Urine filtration membrane under a 4× objective, photographed by an automated digital microscope.
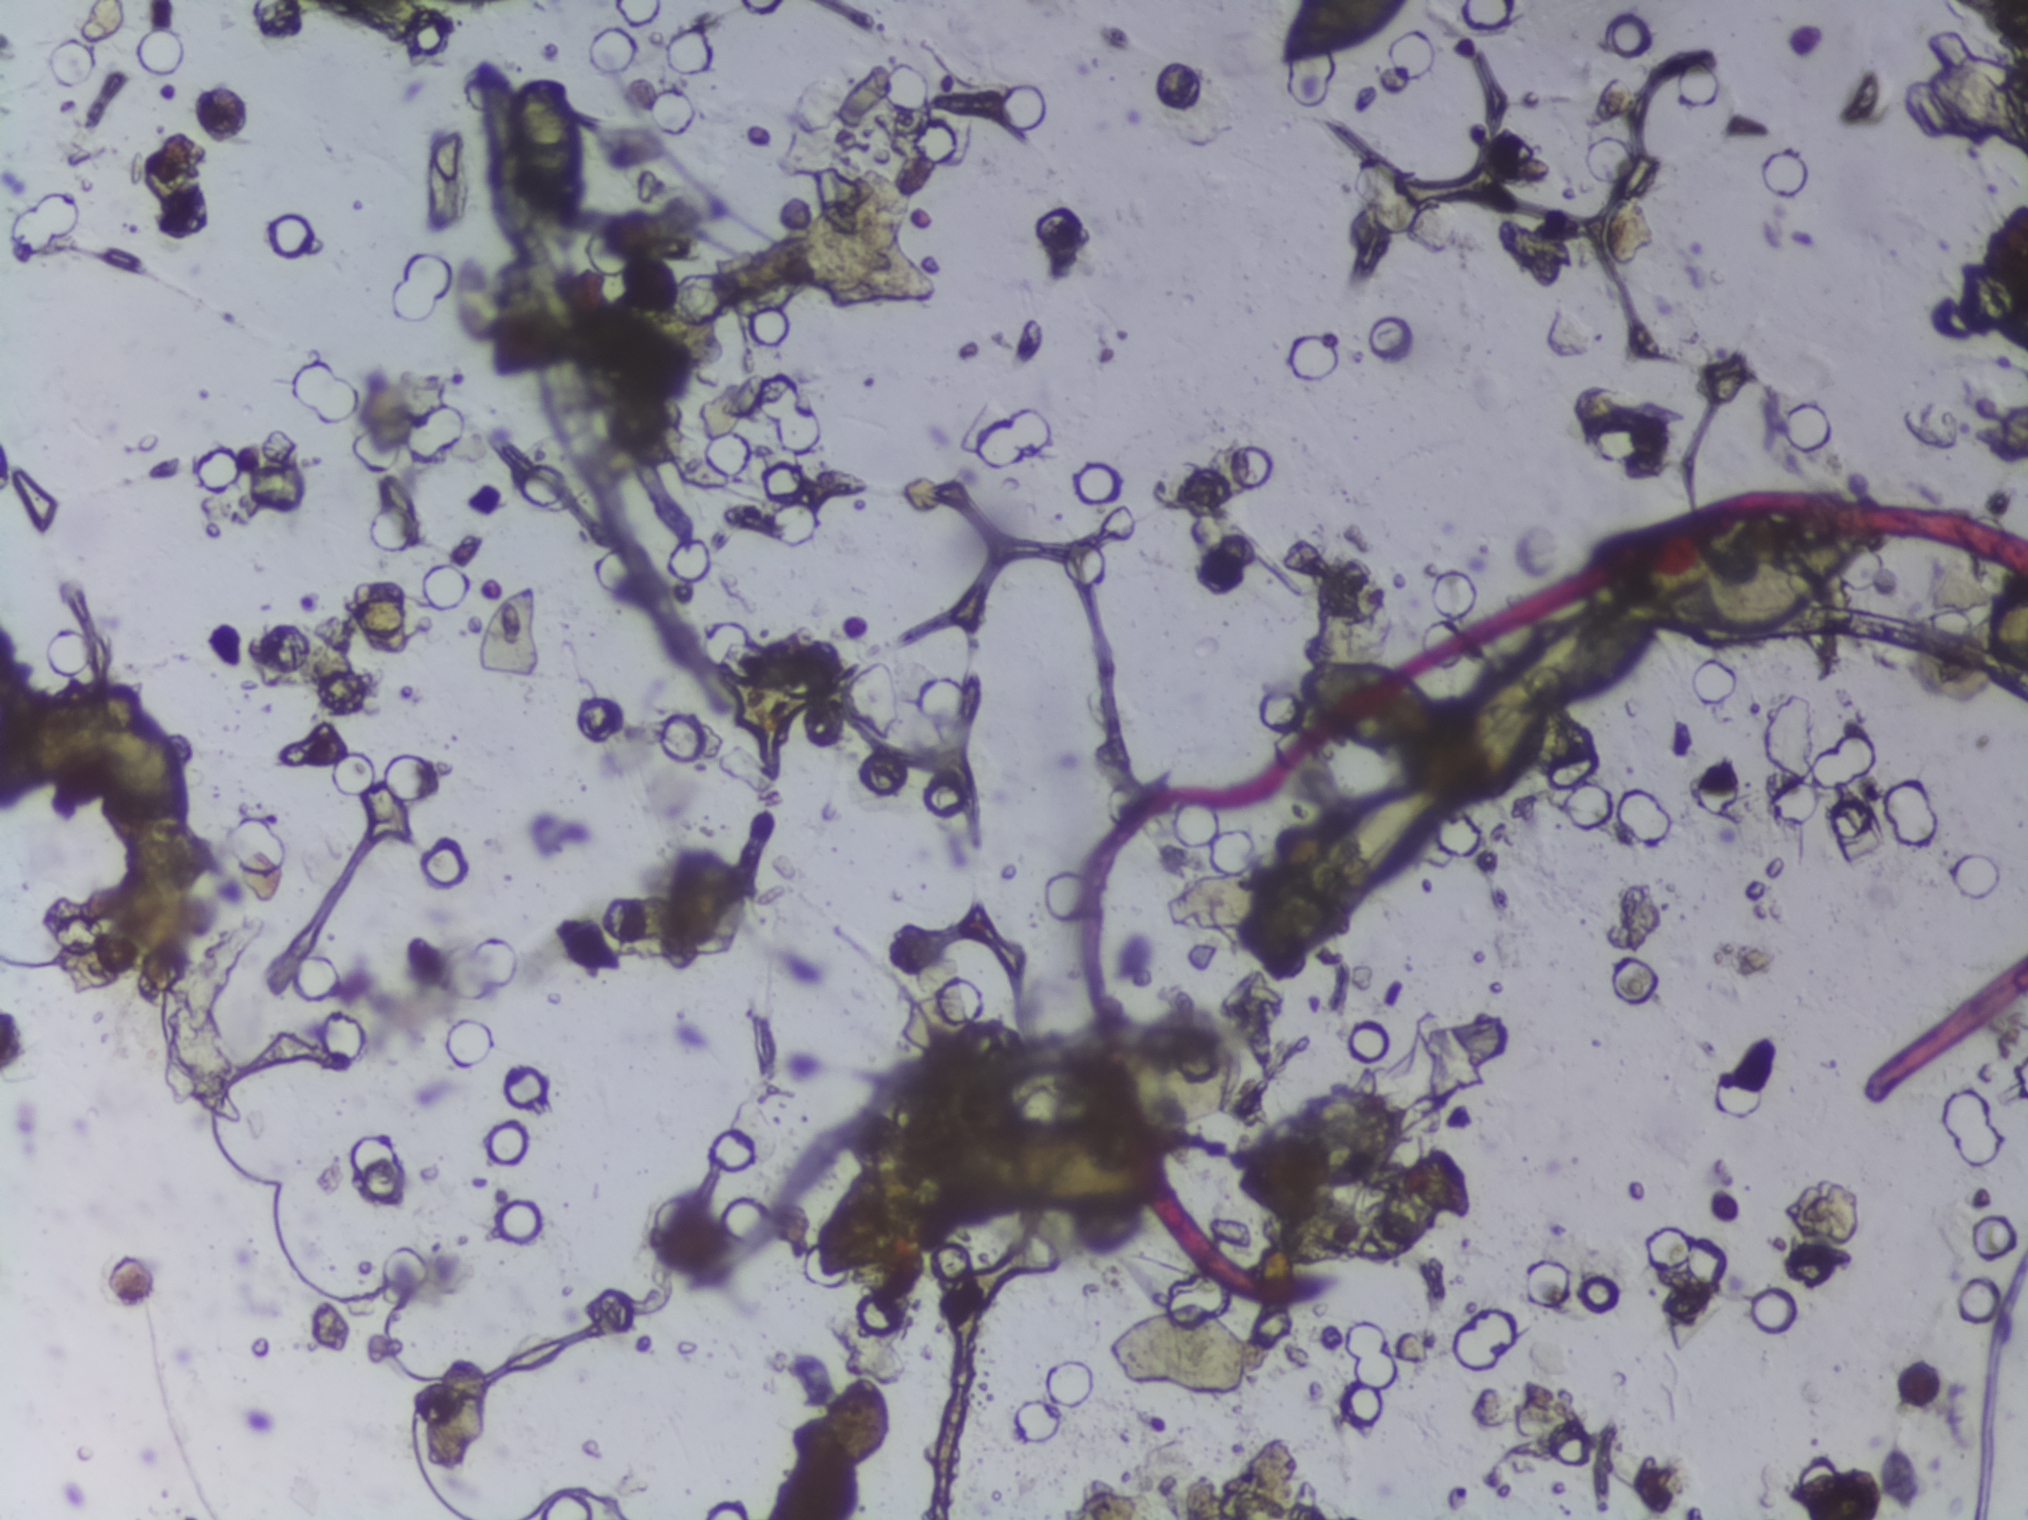
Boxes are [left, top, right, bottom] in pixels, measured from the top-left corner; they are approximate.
Findings: five areas outlined as Schistosoma eggs. Locations, left to right: [81, 666, 200, 845]; [505, 70, 590, 252]; [1271, 0, 1414, 71] (reaching the top edge of the frame); [1289, 657, 1445, 754]; [1456, 611, 1656, 707]. Eggs that touch can end up inside the same outlined area.